One field of view of a urine filter membrane, 4× objective, 2028 × 1520 pixels.
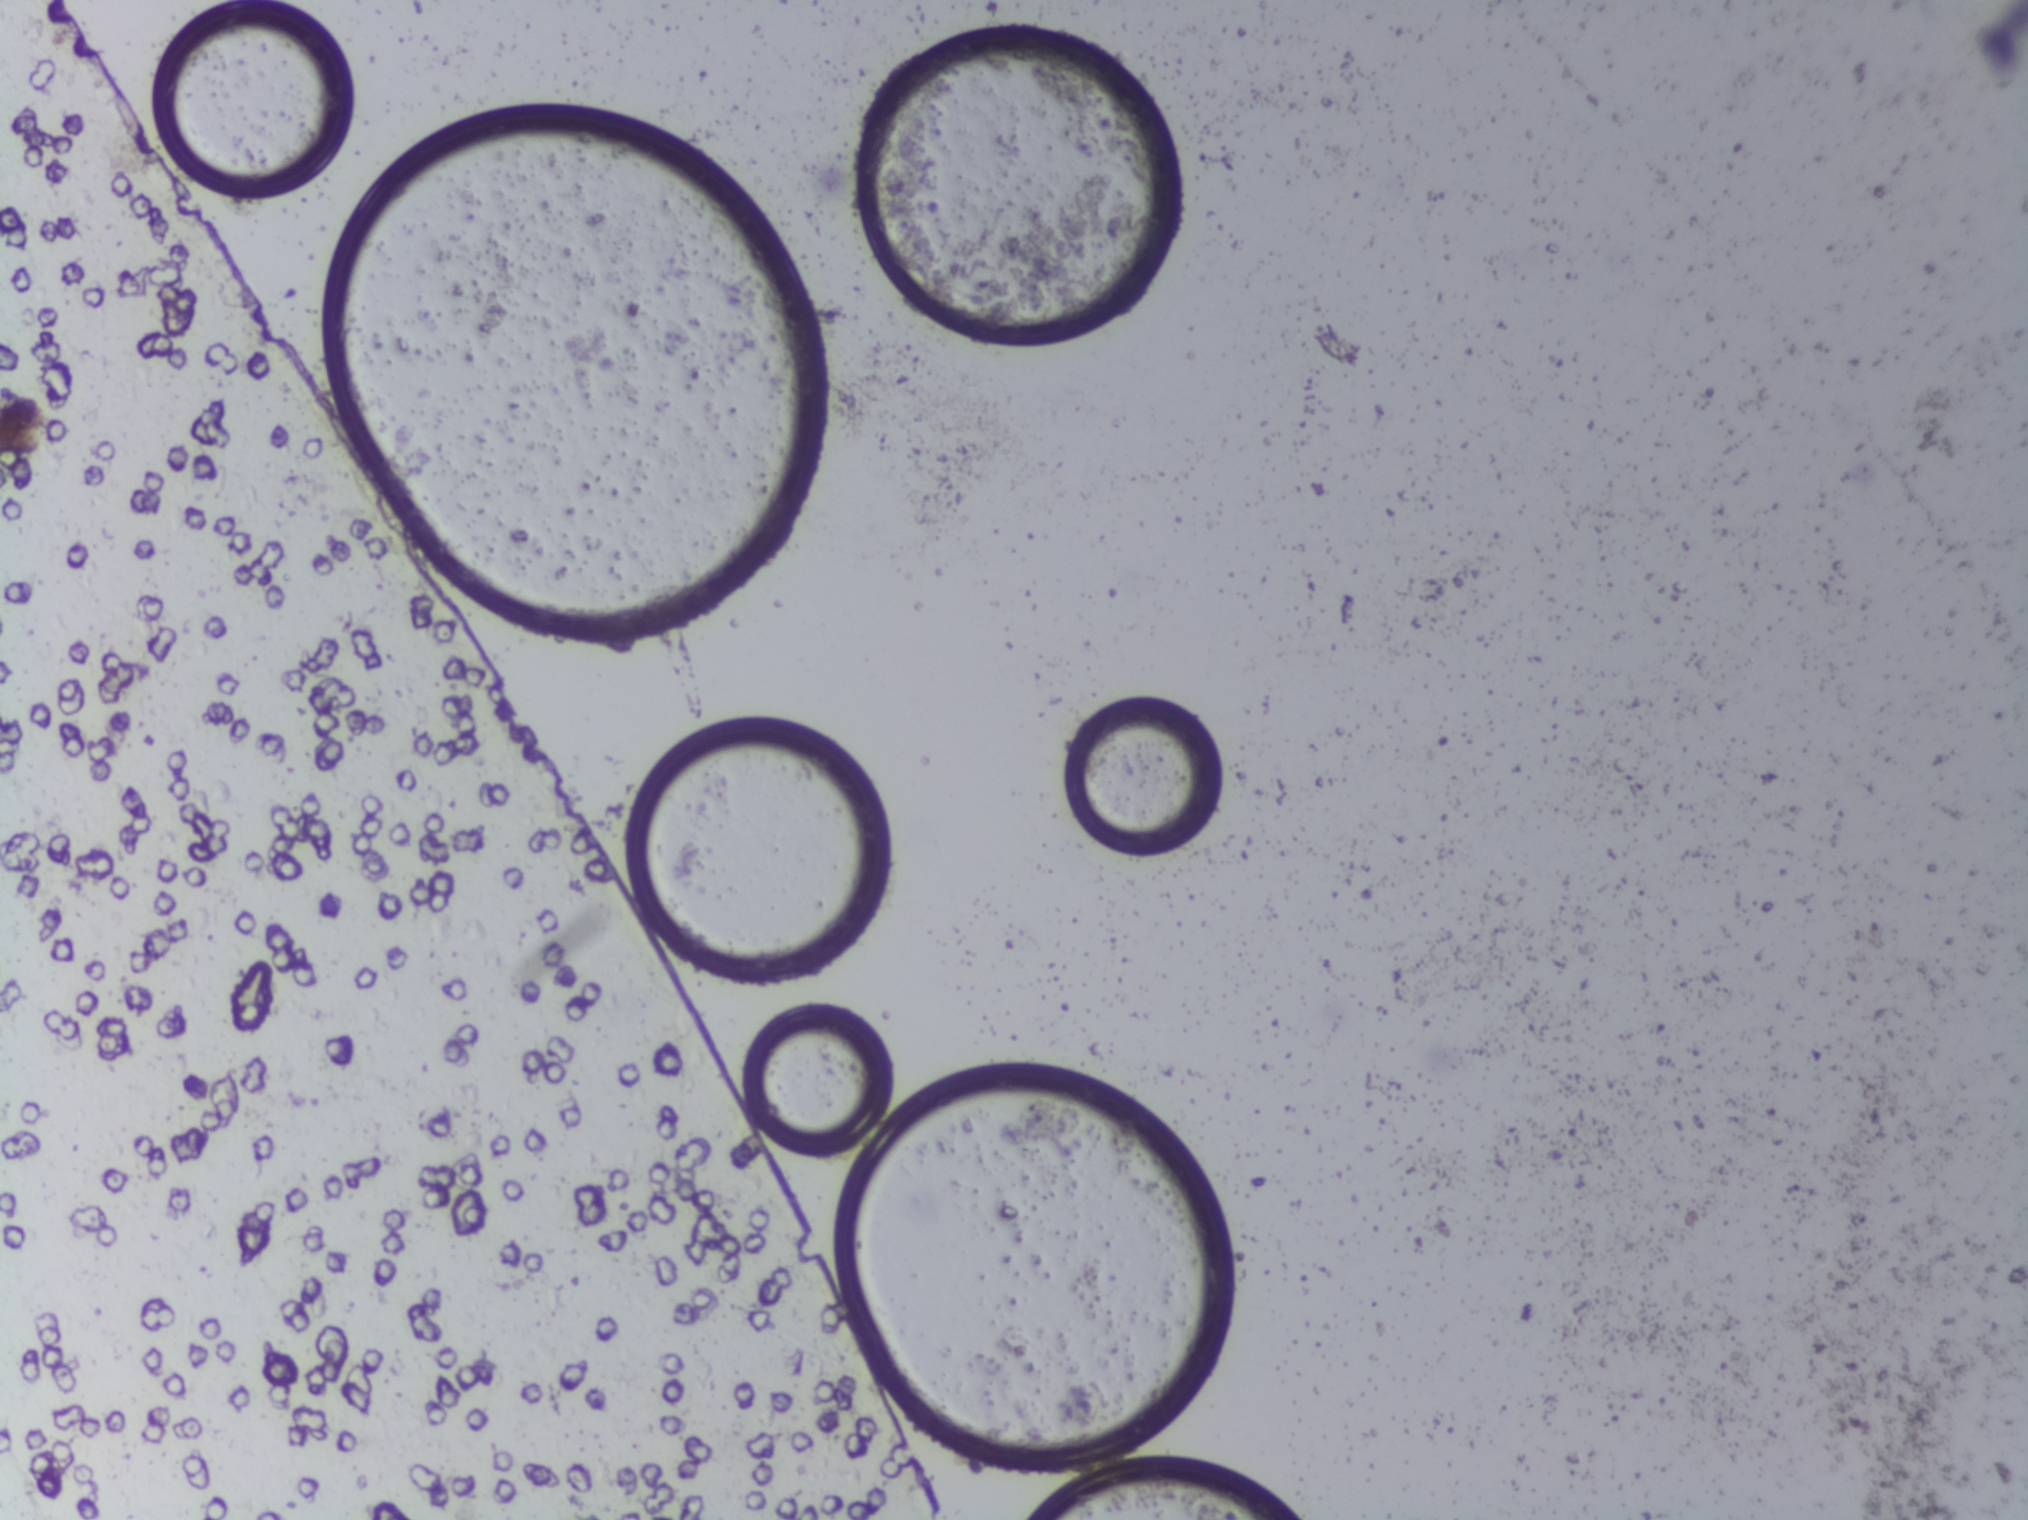
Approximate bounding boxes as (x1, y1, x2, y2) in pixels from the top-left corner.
Schistosoma eggs: none outlined.